Microscope photograph (4× objective) of a membrane that a urine sample was filtered through.
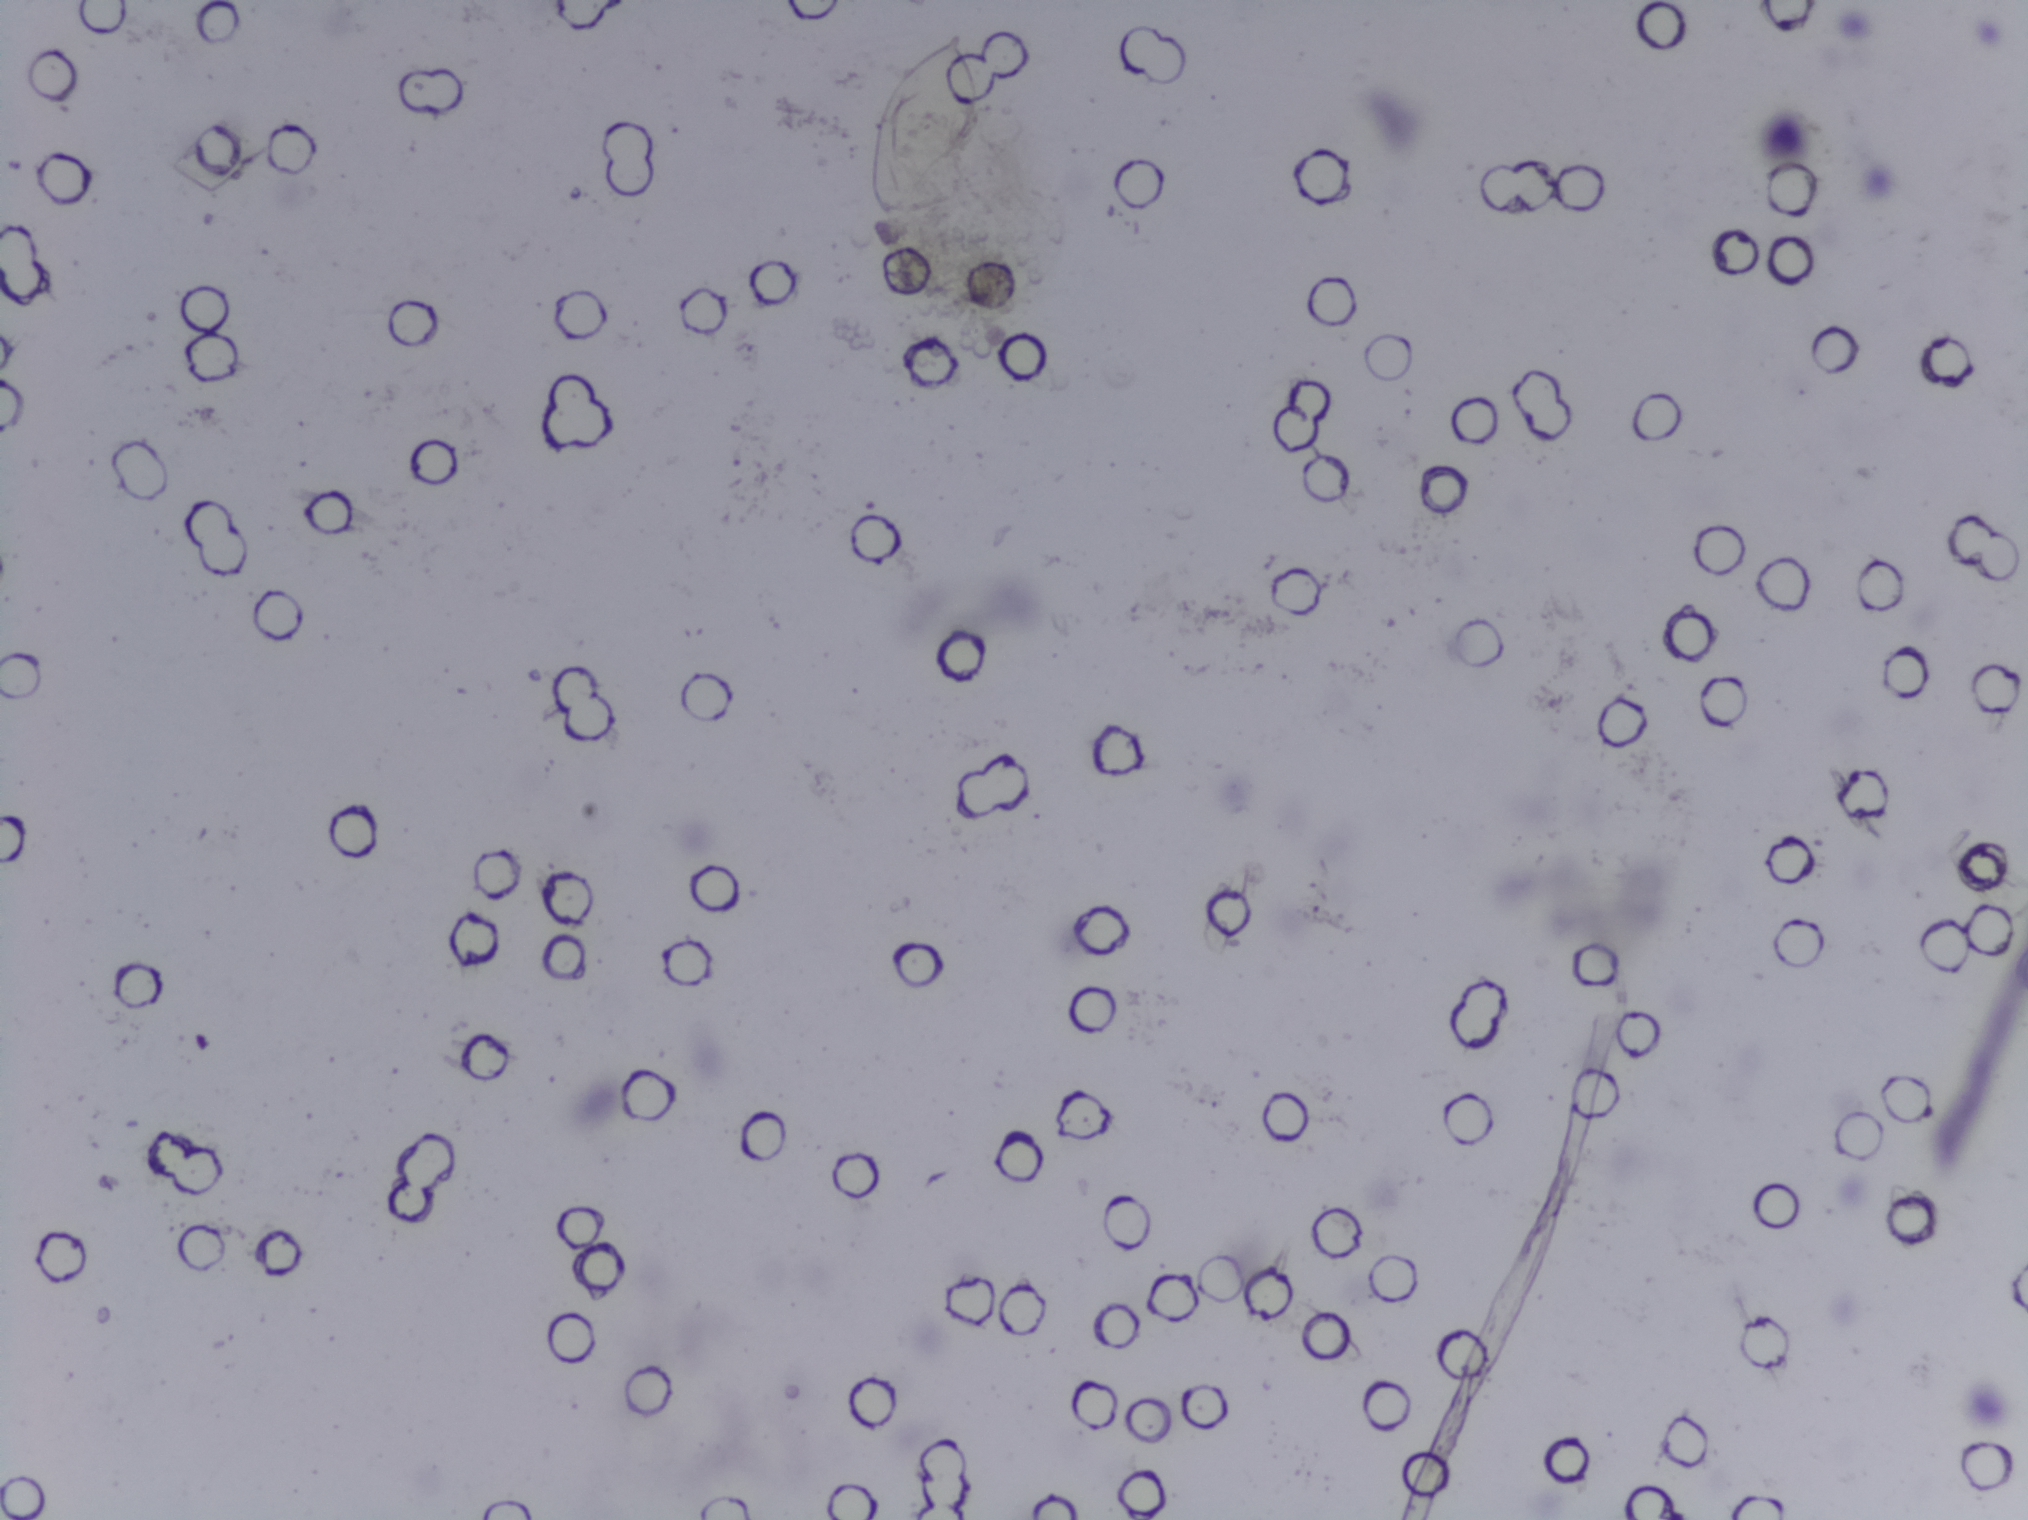
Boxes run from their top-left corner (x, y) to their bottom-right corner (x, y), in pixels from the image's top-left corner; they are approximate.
The expert annotation outlines Schistosoma eggs at (866, 27) to (982, 223). Eggs that touch can end up inside the same outlined area.